Photograph from an automated digital microscope: urine filter membrane, 4× objective. Field of view: about 1.5 mm wide and 1.1 mm high.
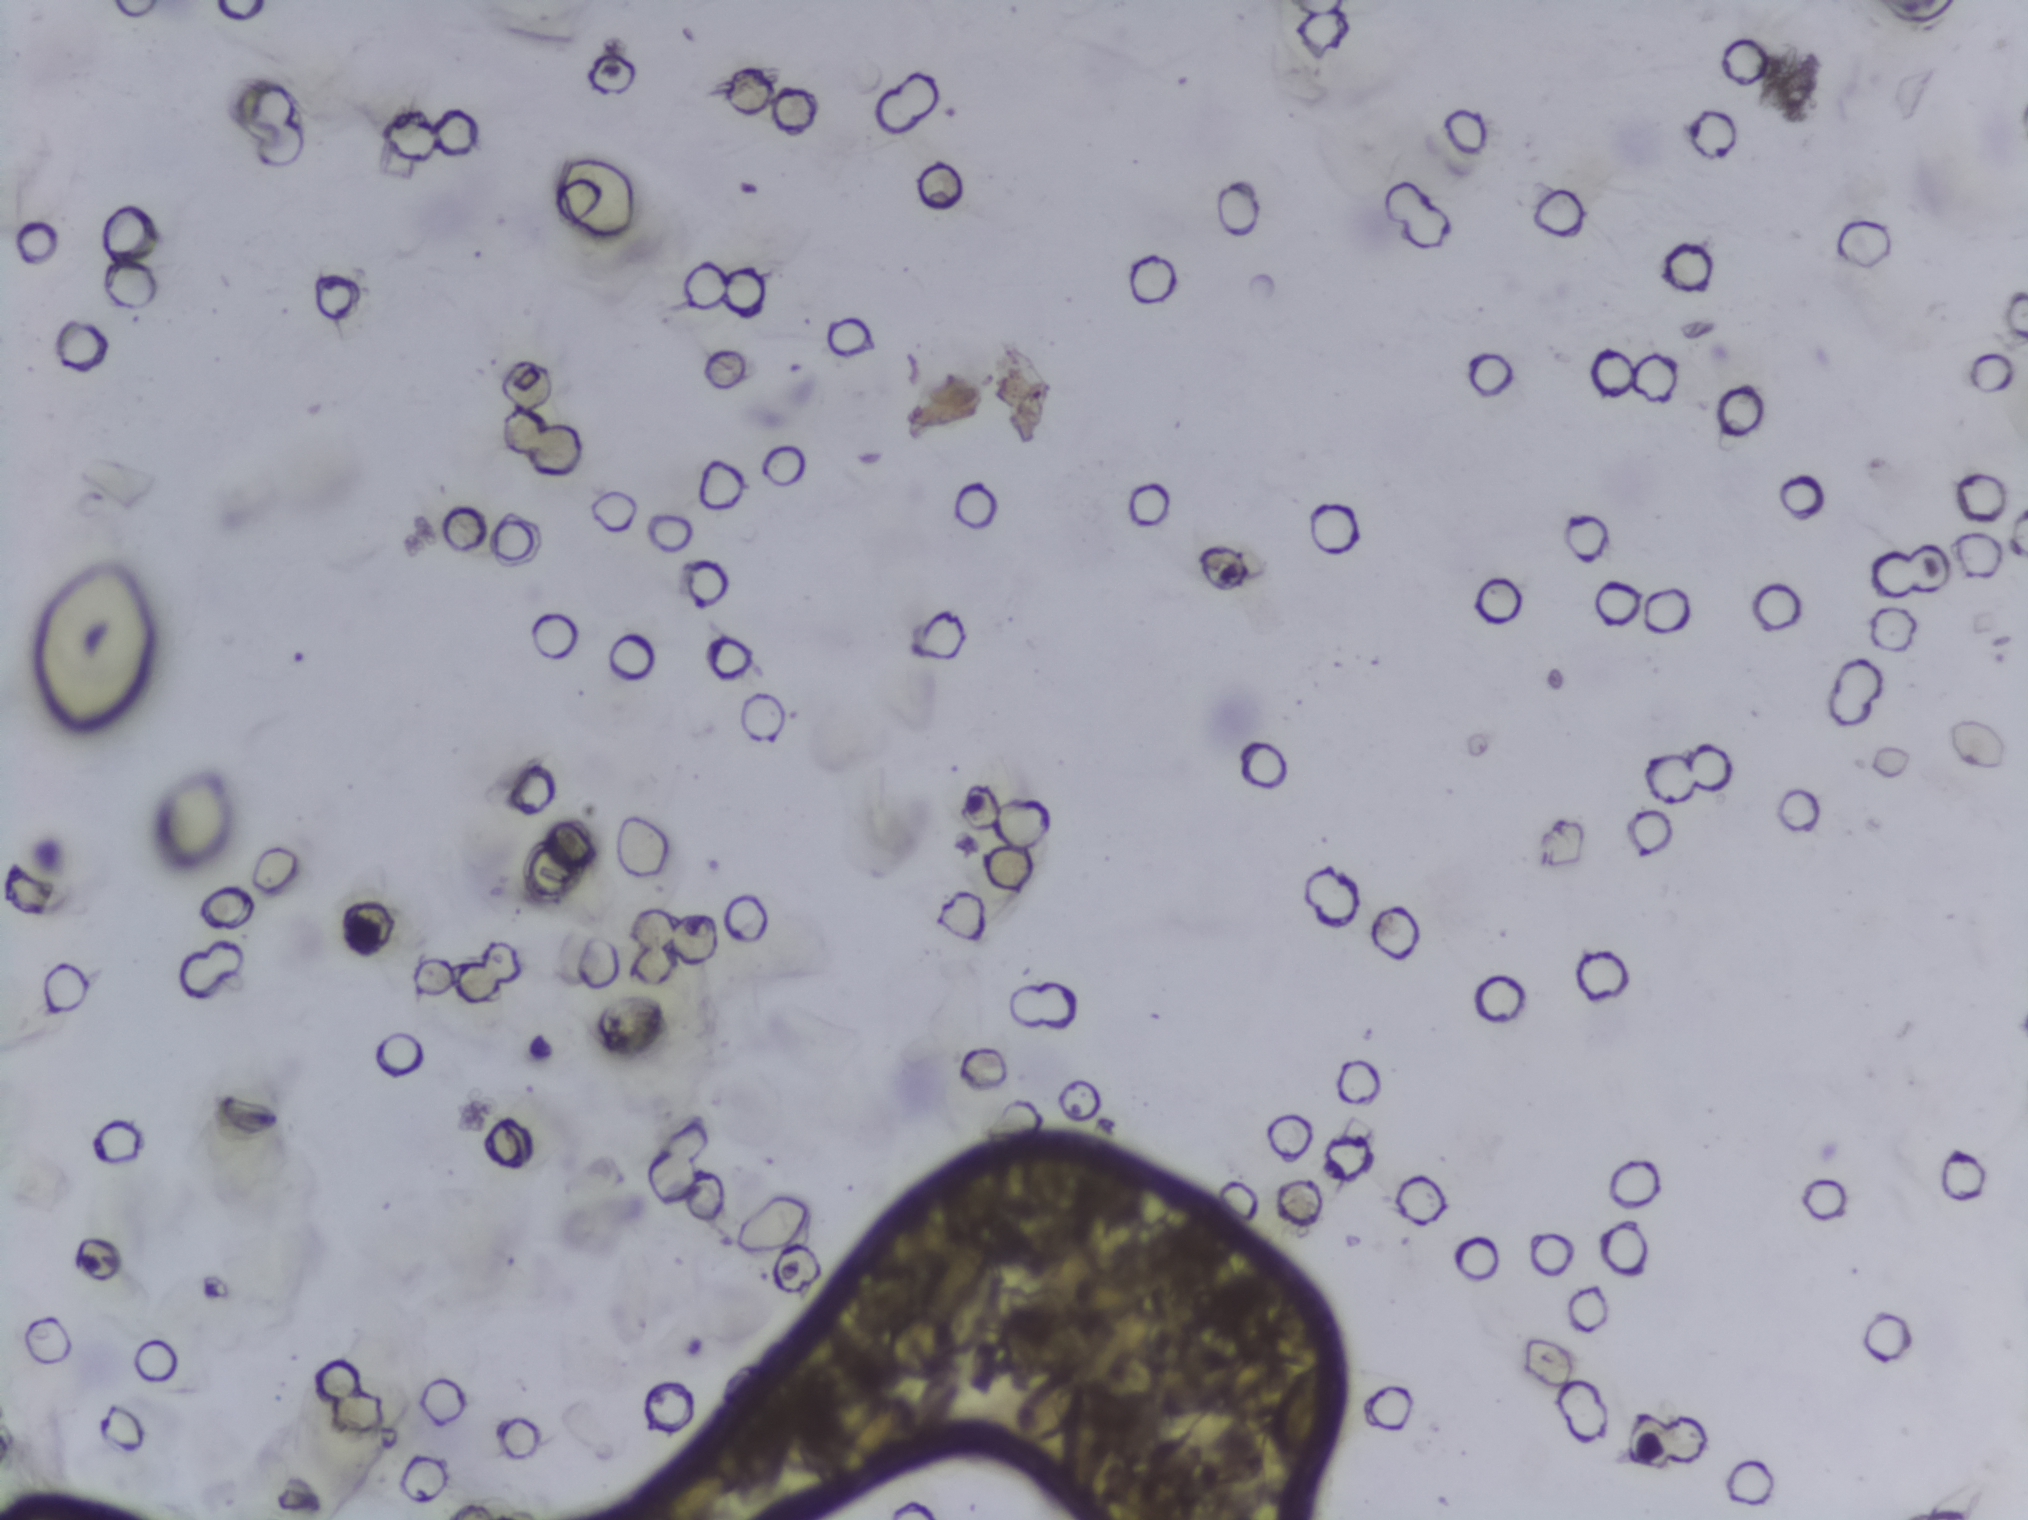
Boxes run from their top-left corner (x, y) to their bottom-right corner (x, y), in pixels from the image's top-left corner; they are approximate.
No area of this image was outlined as a Schistosoma egg.